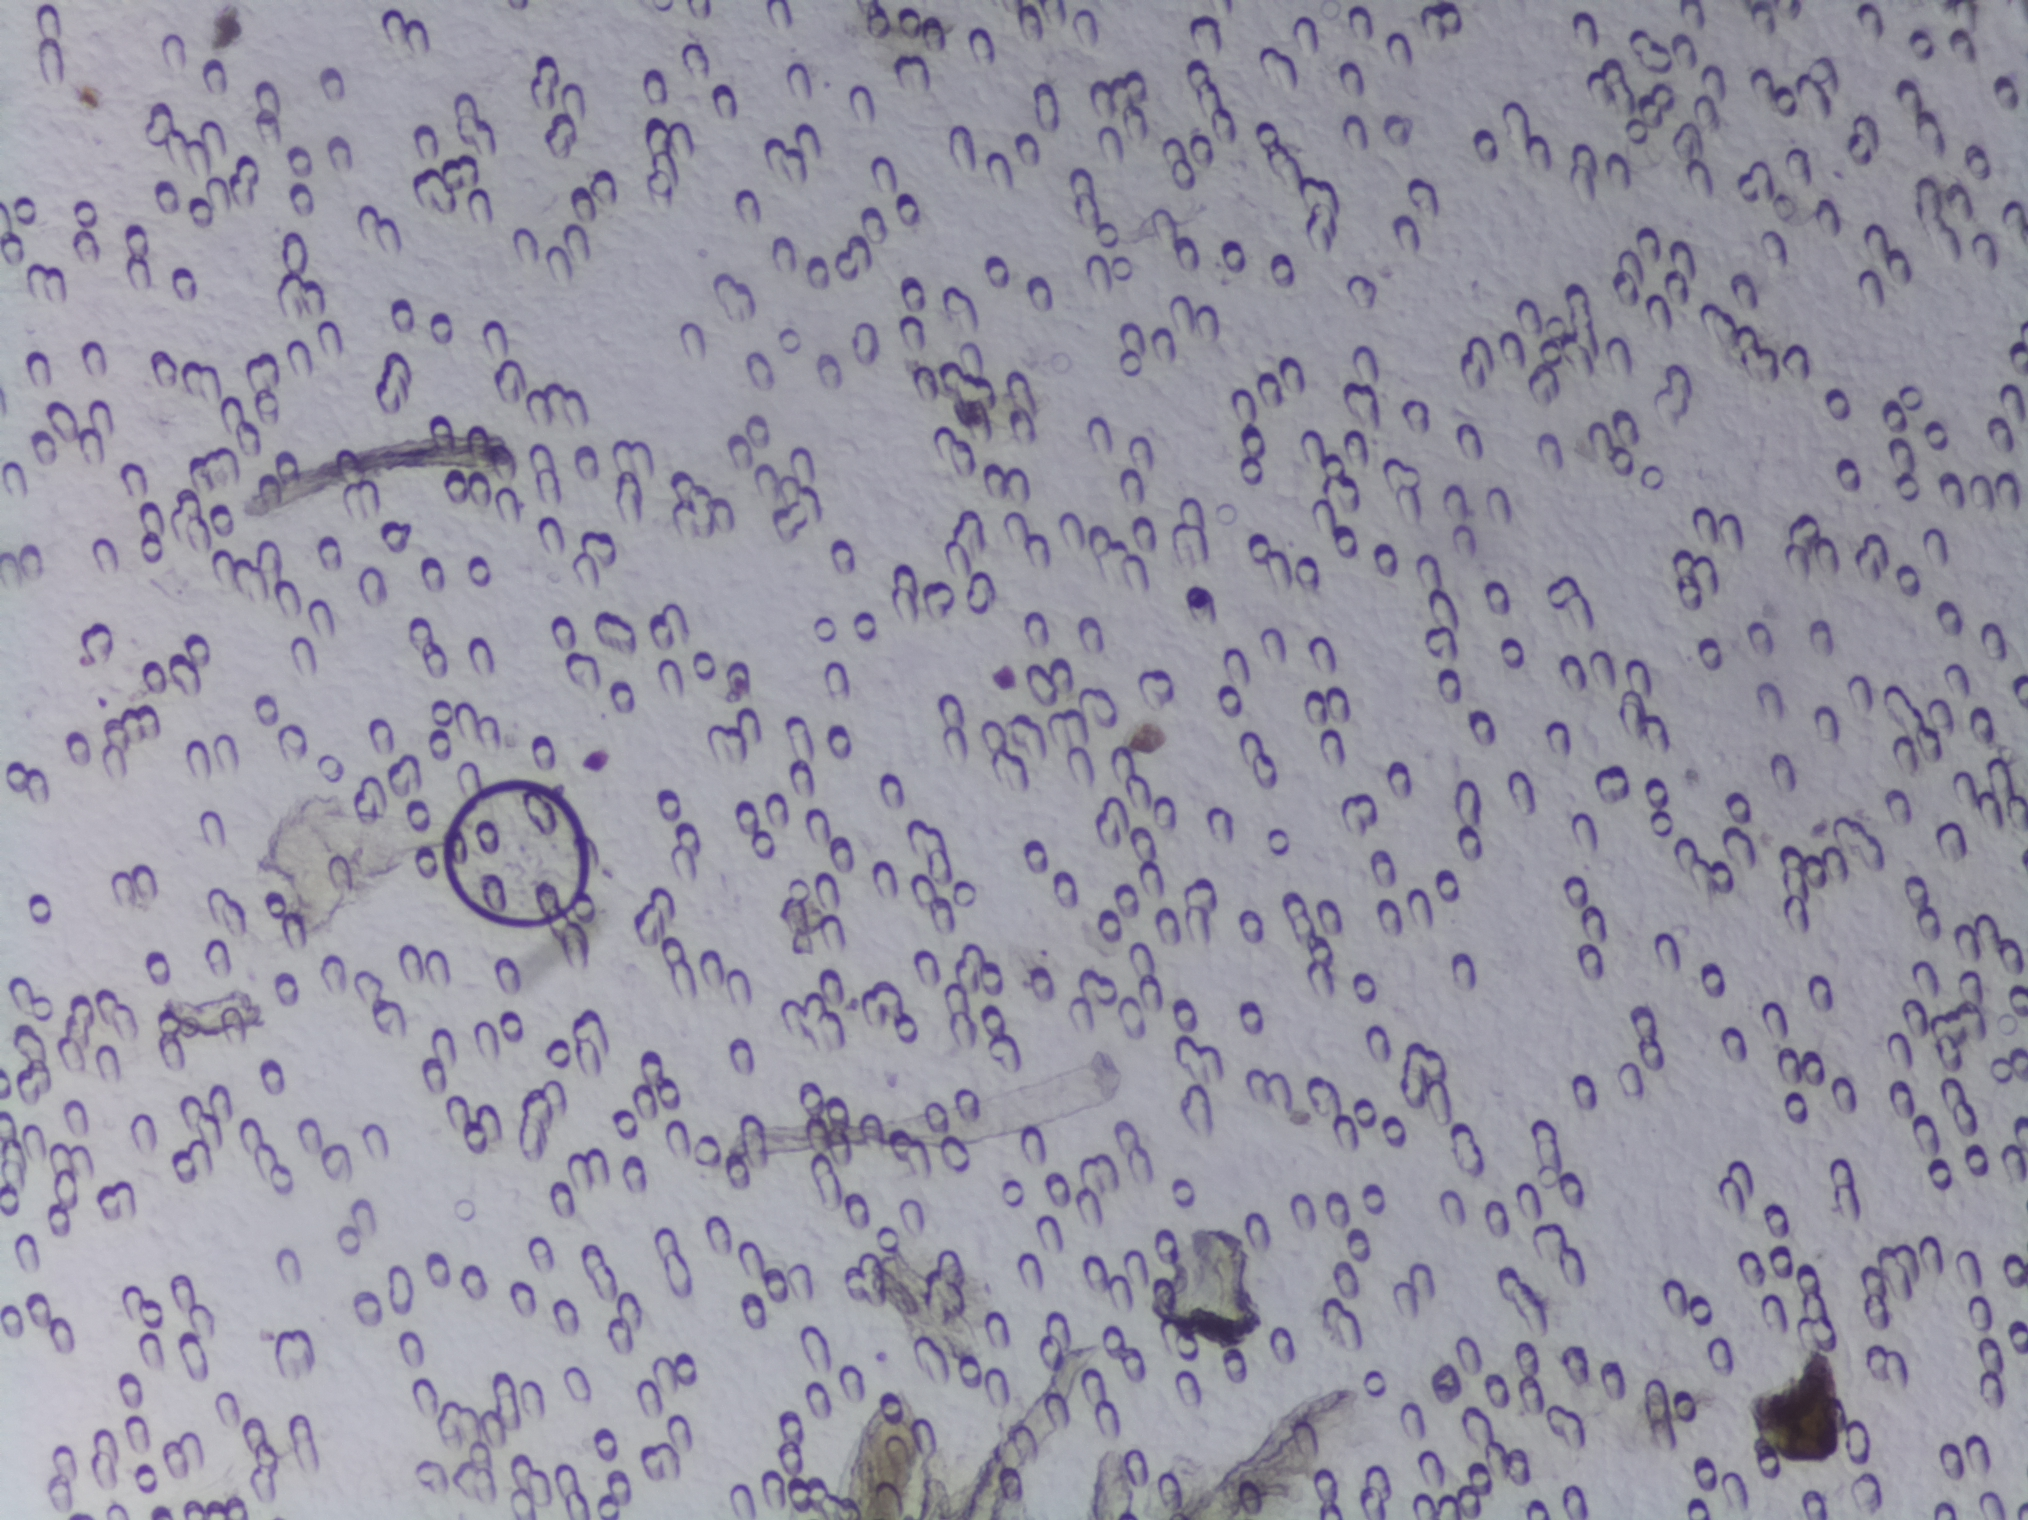
One field of view of a urine filter membrane, 4× objective, 2028 × 1520 pixels.
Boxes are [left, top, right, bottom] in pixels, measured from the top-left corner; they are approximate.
One area of this image is outlined as Schistosoma eggs: [819, 1365, 943, 1518]. Marked pixels, not the box around them: about 0.5% of the image. An outlined area can hold more than one egg.